Urine filtration membrane under a 4× objective, photographed by an automated digital microscope.
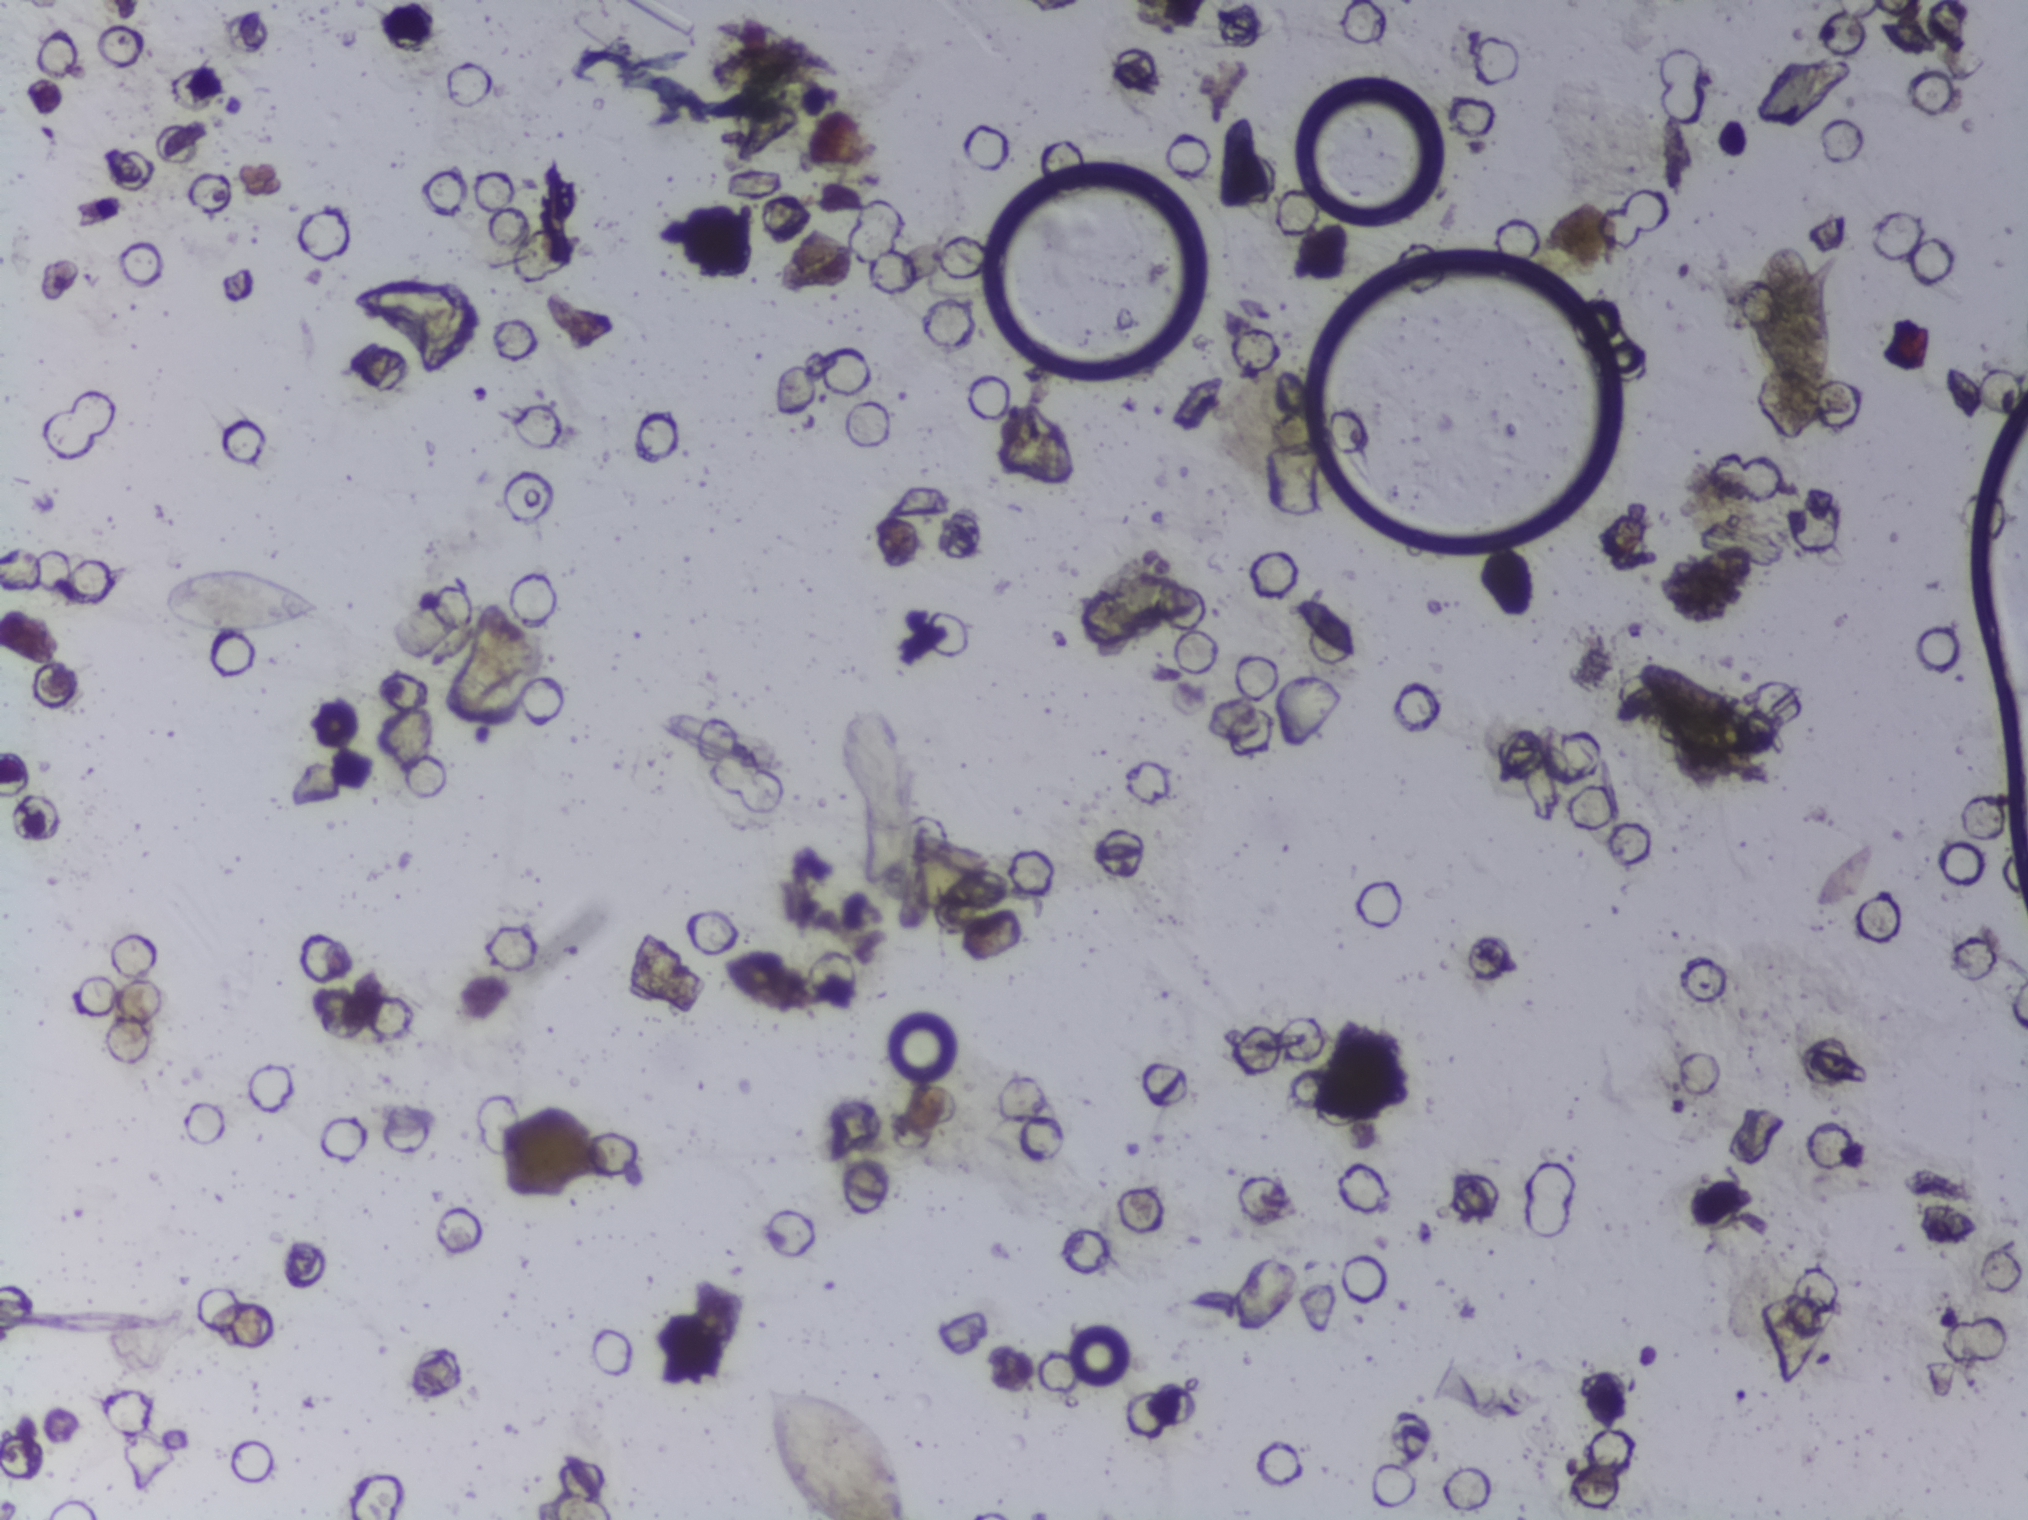
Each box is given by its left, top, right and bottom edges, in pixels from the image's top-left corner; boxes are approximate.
Three areas of this image are outlined as Schistosoma eggs, from left to right: (left=165, top=569, right=323, bottom=632); (left=759, top=1384, right=912, bottom=1519) (reaching the bottom edge of the frame); (left=1746, top=242, right=1838, bottom=432). Marked pixels, not the boxes around them: about 1.1% of the image. A single outlined area may contain several eggs.